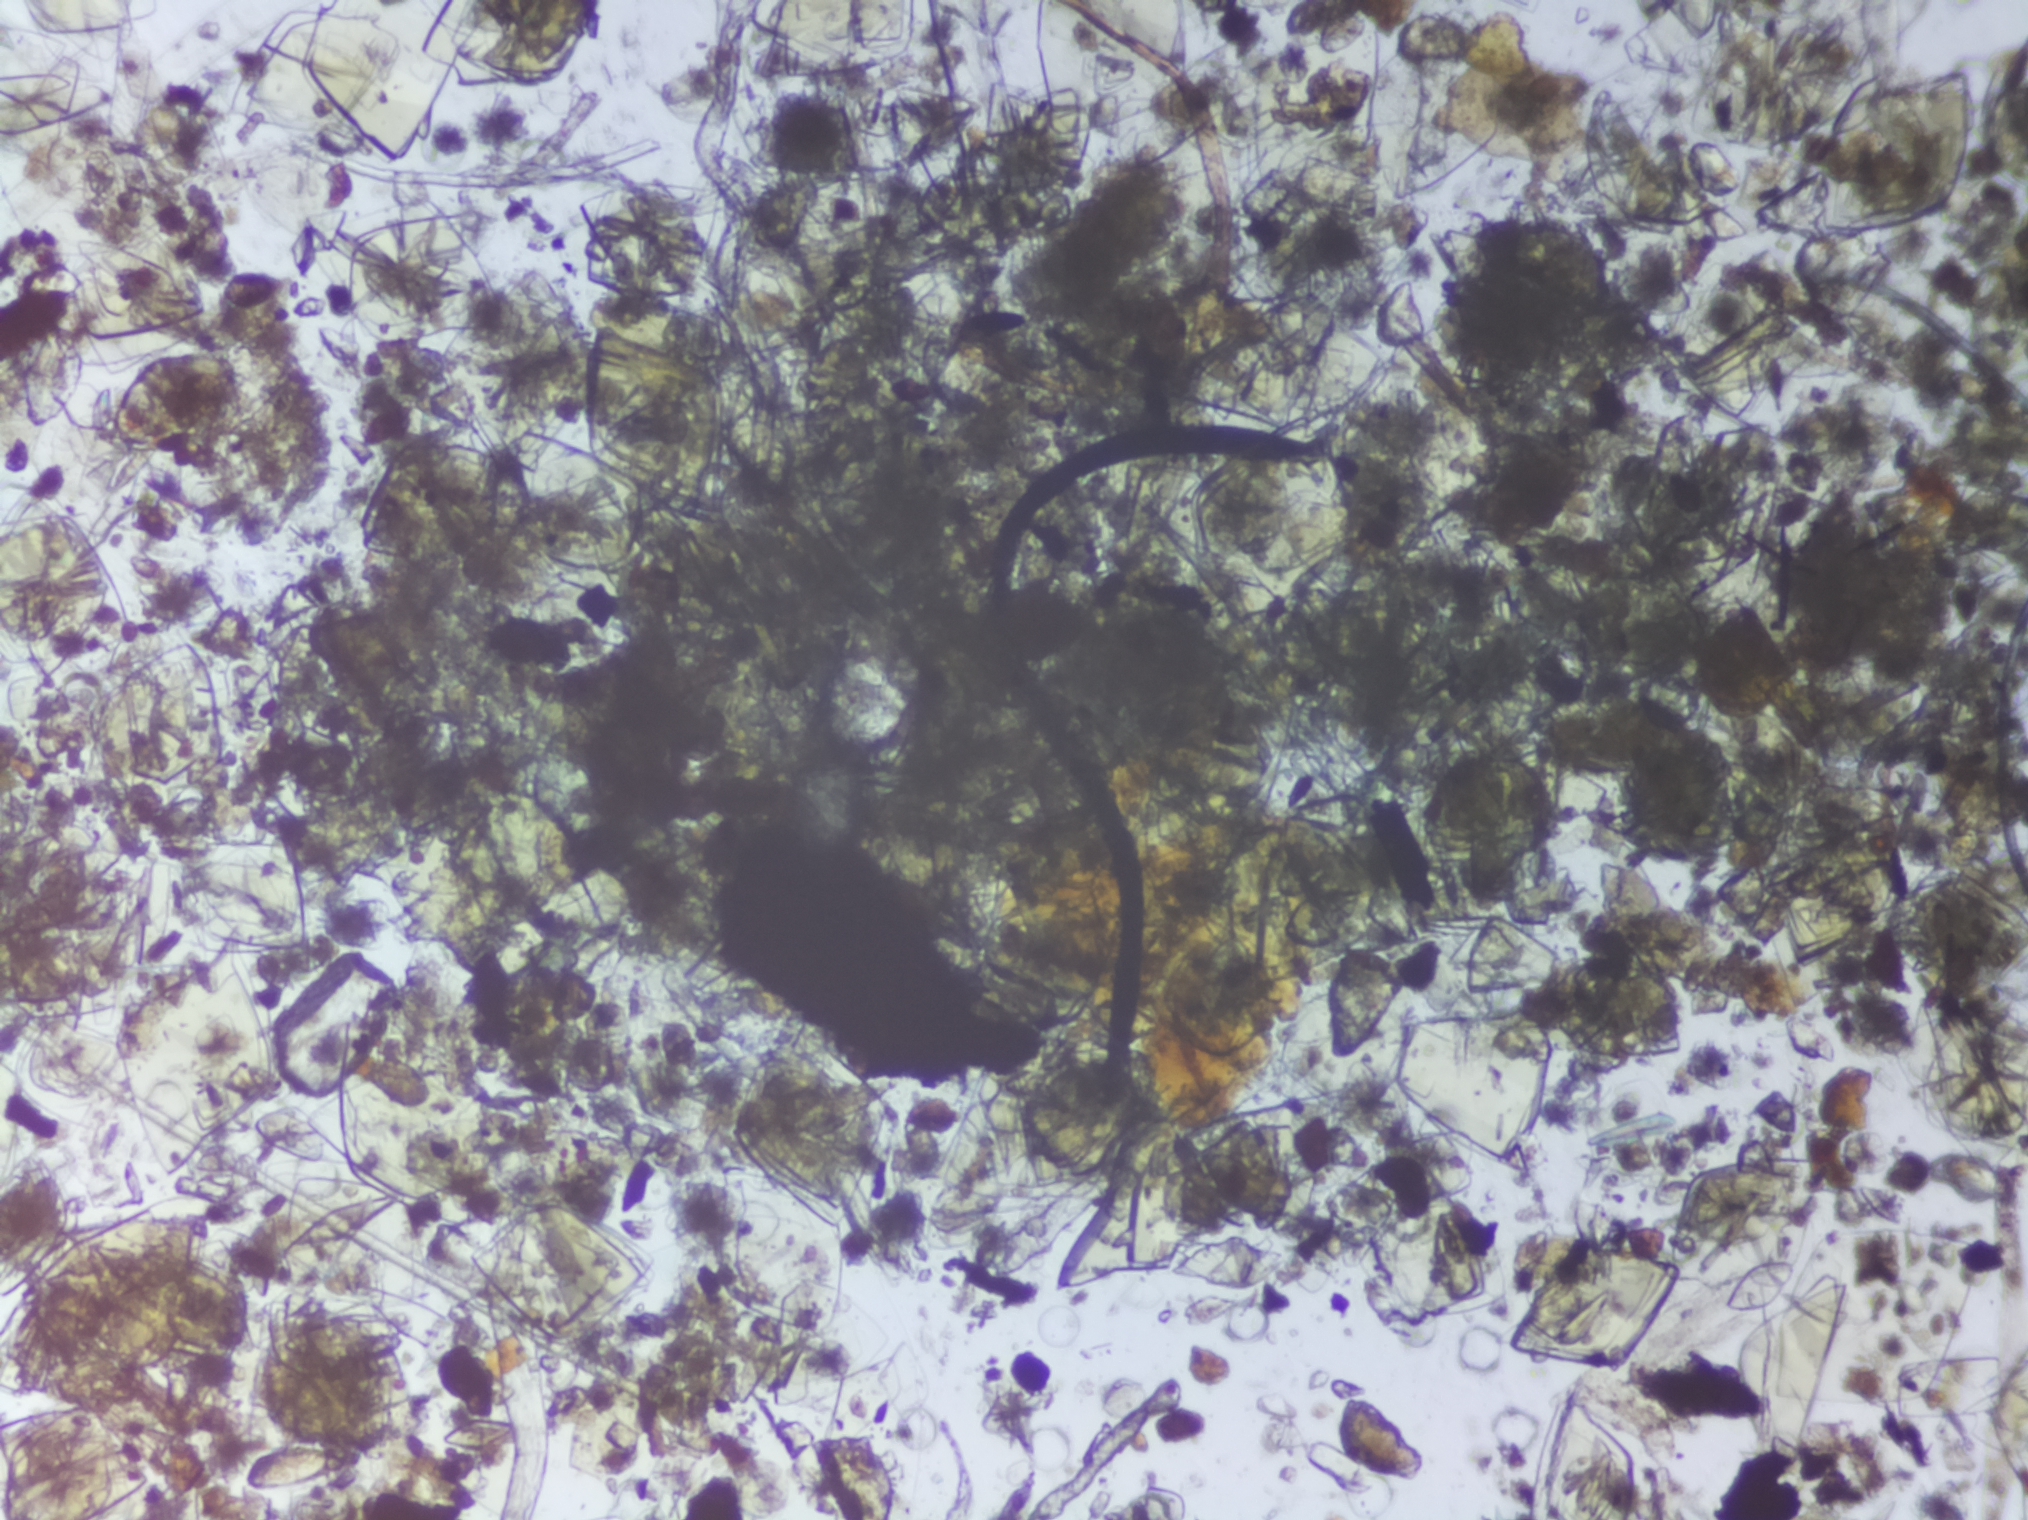
One field of view of a urine filter membrane, 4× objective, 2028 × 1520 pixels. The image covers about 1.5 × 1.1 mm of the membrane.
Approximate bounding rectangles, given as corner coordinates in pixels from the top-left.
Schistosoma eggs: none outlined.